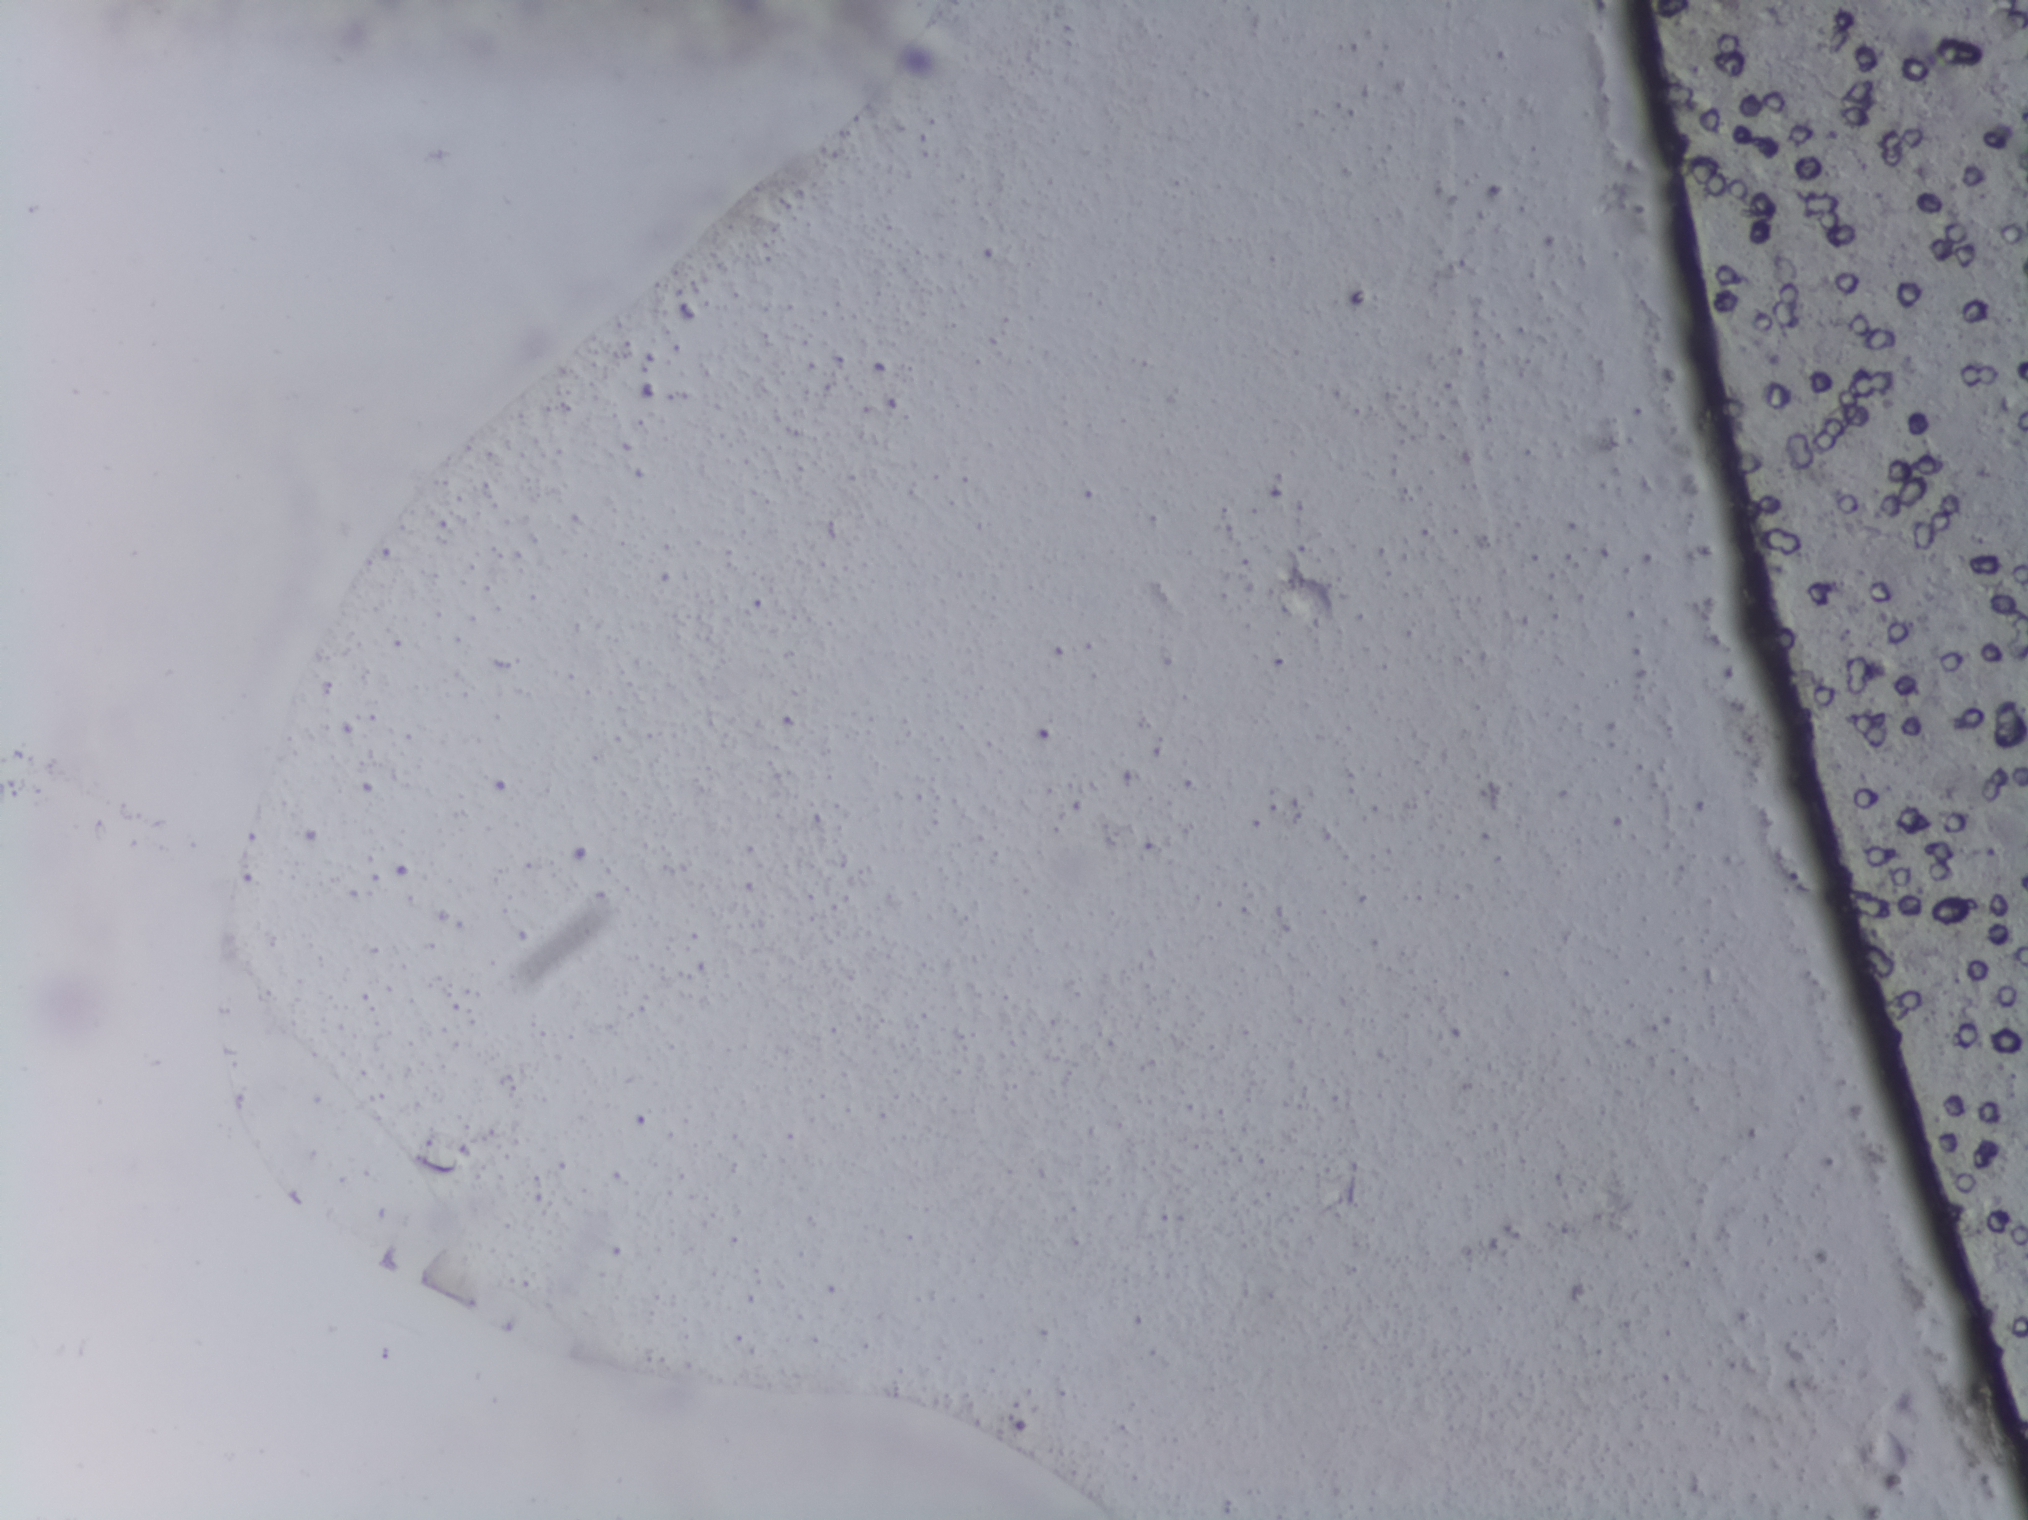
One field of view of a urine filter membrane, 4× objective, 2028 × 1520 pixels.
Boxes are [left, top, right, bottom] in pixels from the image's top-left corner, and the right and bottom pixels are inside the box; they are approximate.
No area of this image was outlined as a Schistosoma egg.